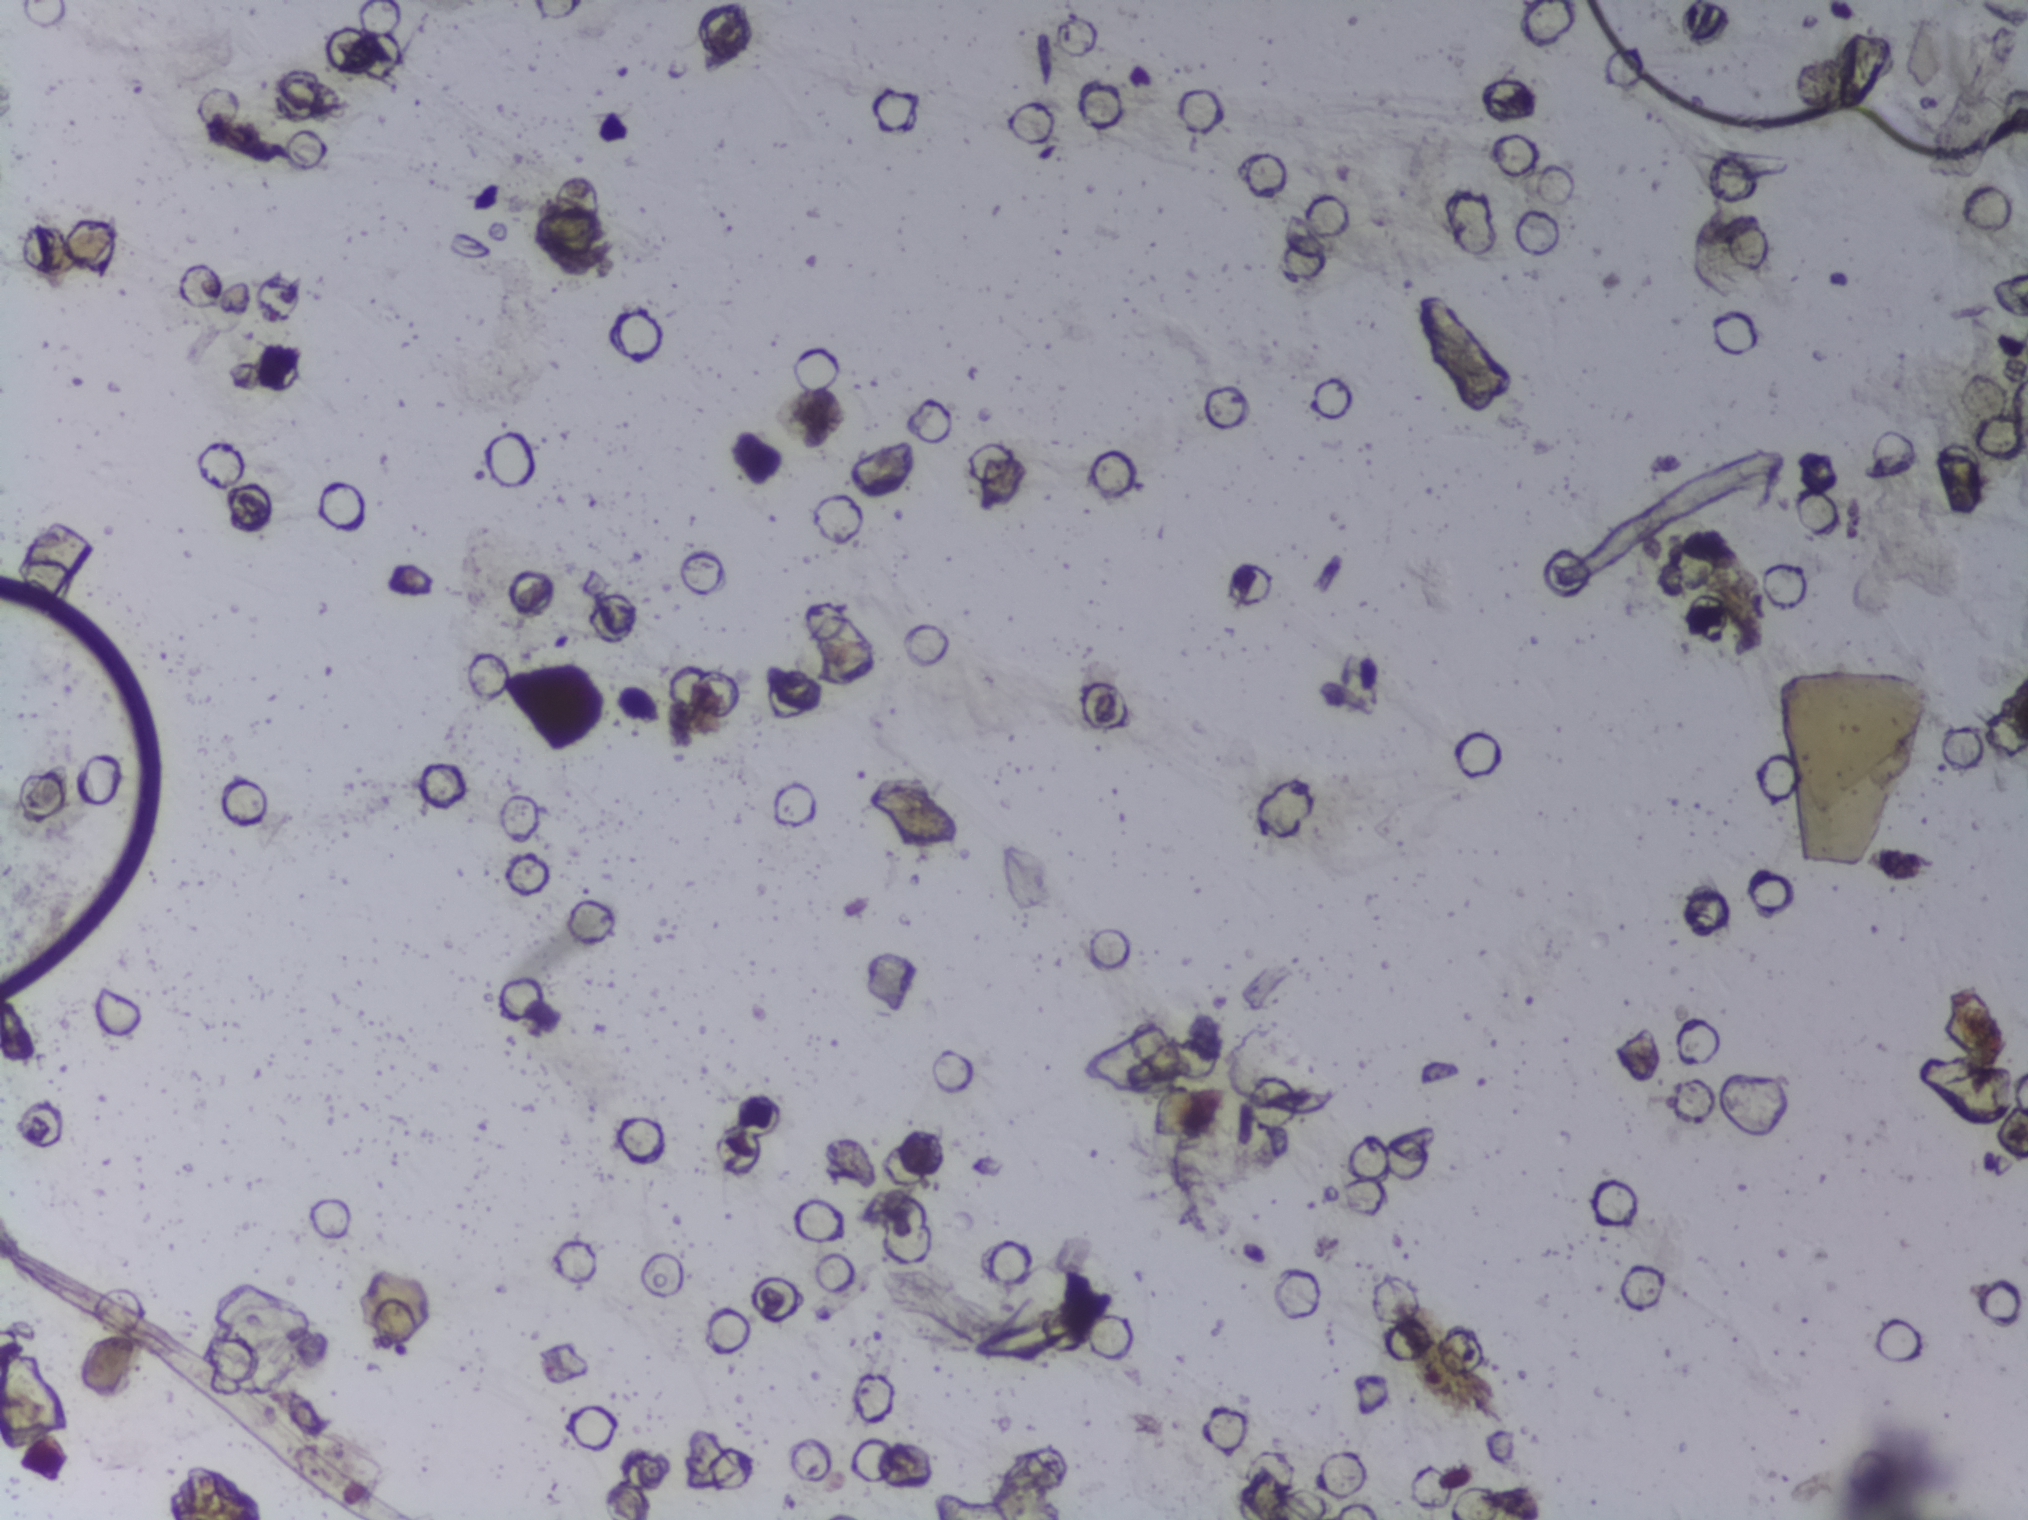
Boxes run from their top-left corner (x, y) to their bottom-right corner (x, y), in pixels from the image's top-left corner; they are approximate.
No Schistosoma egg is outlined in this image's expert annotation.
Photomicrograph of a urine filtration membrane, 4× objective.